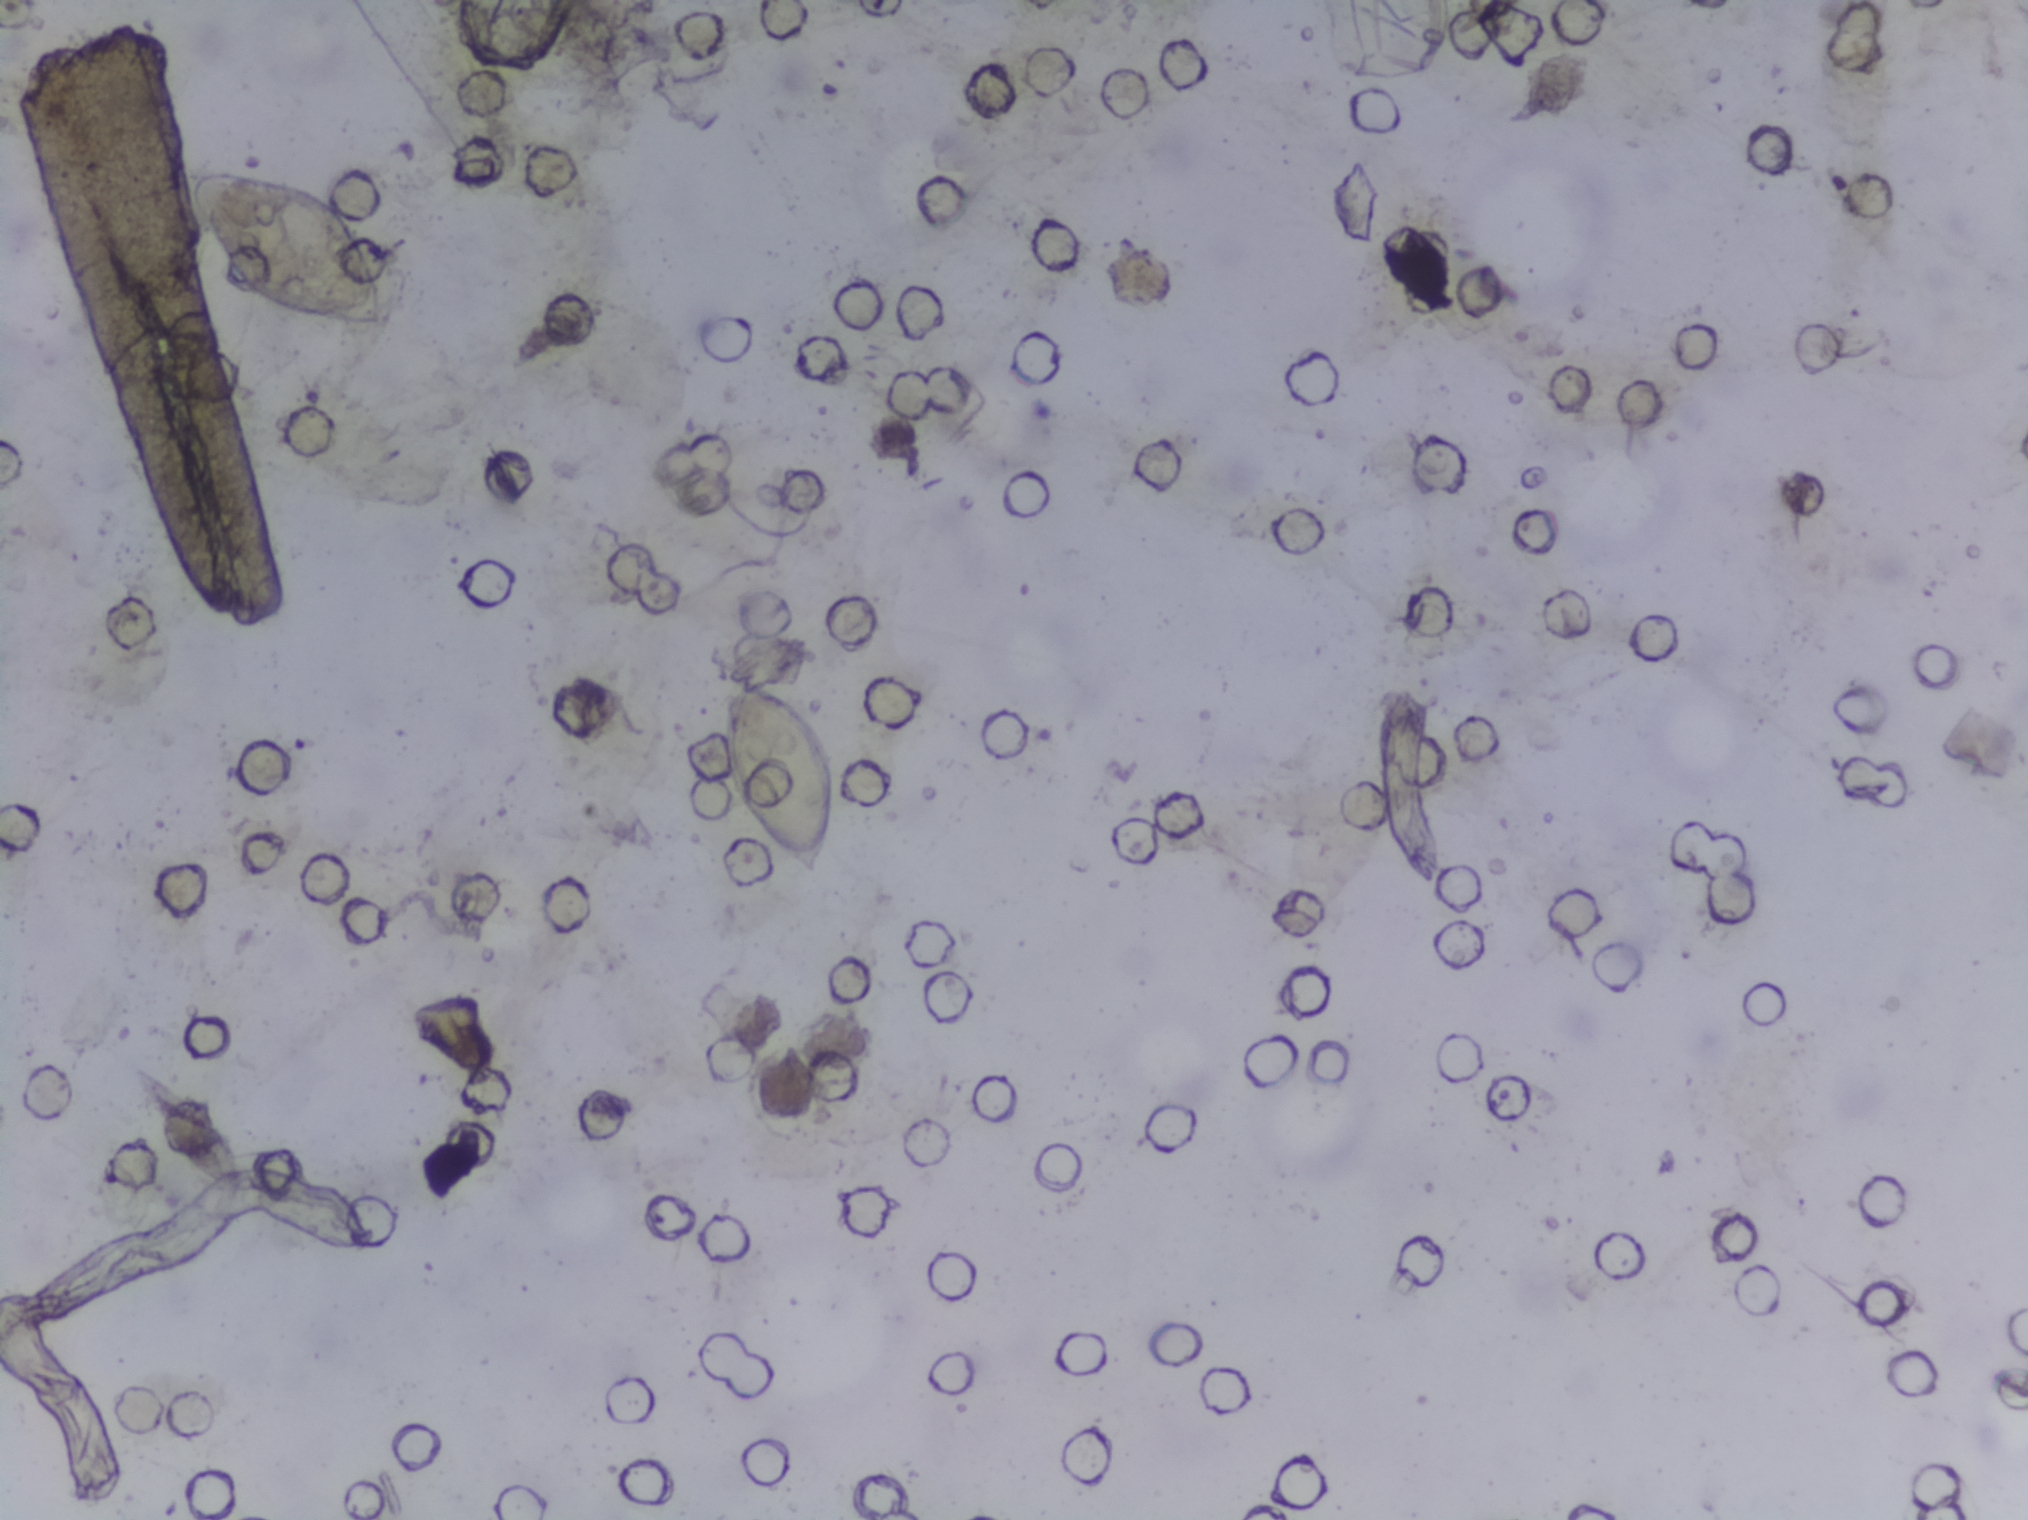
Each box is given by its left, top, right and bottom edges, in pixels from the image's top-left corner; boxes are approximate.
Findings: two areas outlined as Schistosoma eggs. Locations: (left=191, top=158, right=394, bottom=335); (left=718, top=671, right=842, bottom=879). Eggs that touch can end up inside the same outlined area.
Photograph from an automated digital microscope: urine filter membrane, 4× objective. The field of view is about 1.5 mm × 1.1 mm.